One field of view of a urine filter membrane, 4× objective, 2028 × 1520 pixels.
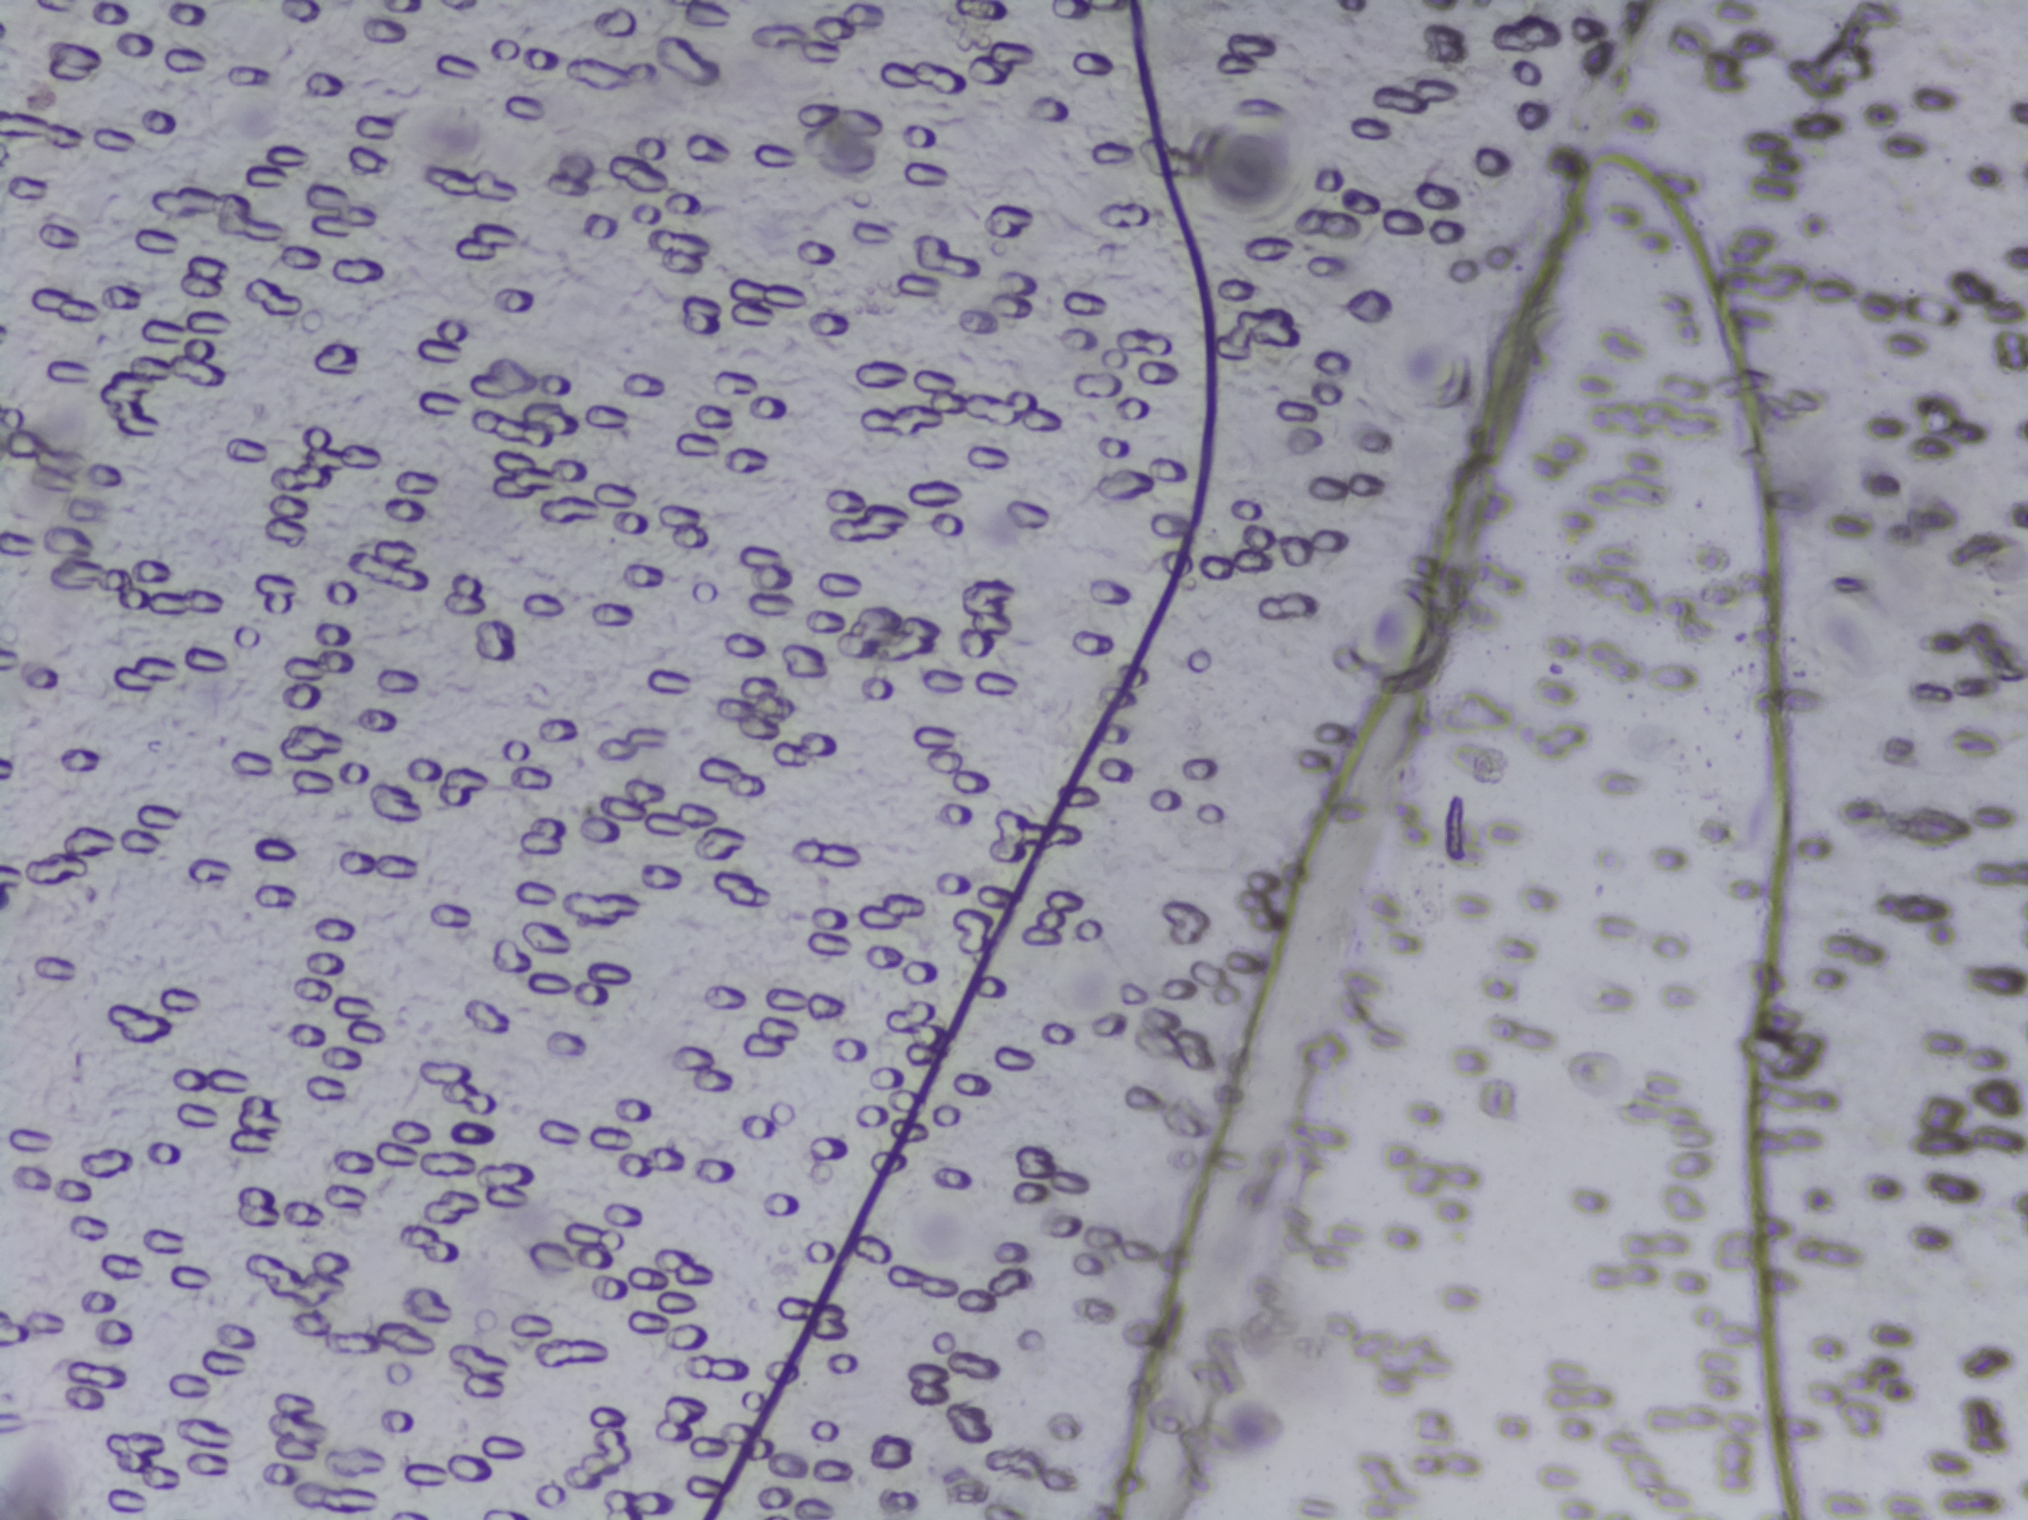
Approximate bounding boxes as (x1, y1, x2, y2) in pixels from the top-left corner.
No area of this image was outlined as a Schistosoma egg.